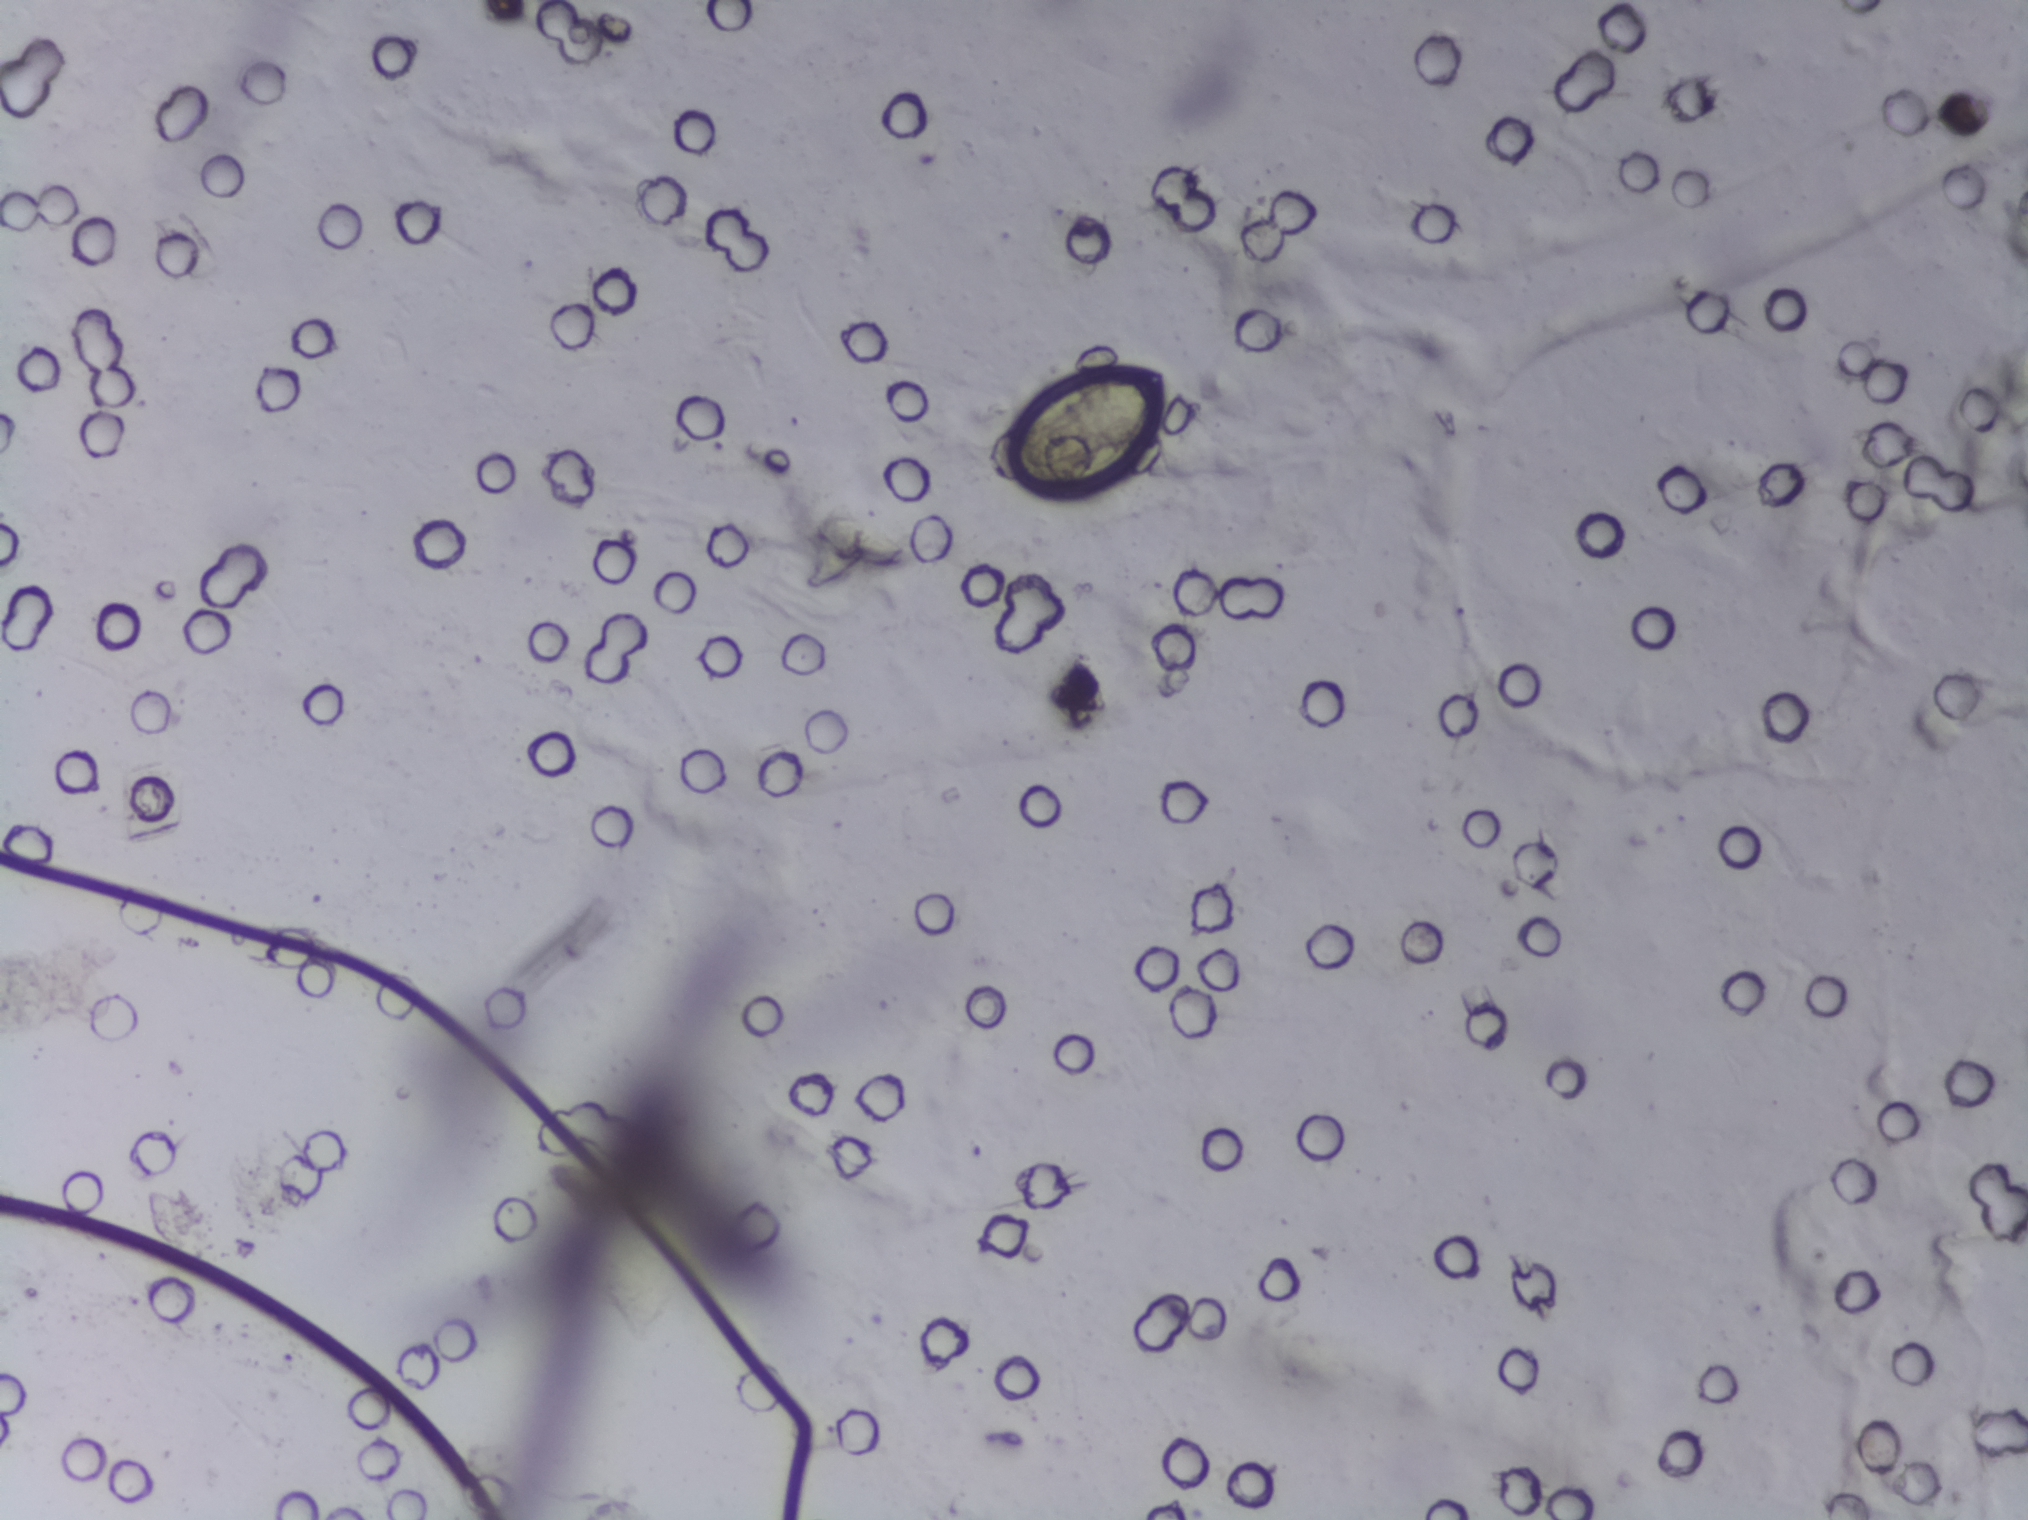
Photomicrograph of a urine filtration membrane, 4× objective.
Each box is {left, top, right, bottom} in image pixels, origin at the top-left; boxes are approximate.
Schistosoma eggs are outlined in the expert annotation at {1010, 367, 1171, 499}. A single outlined area may contain several eggs.